Photograph from an automated digital microscope: urine filter membrane, 4× objective.
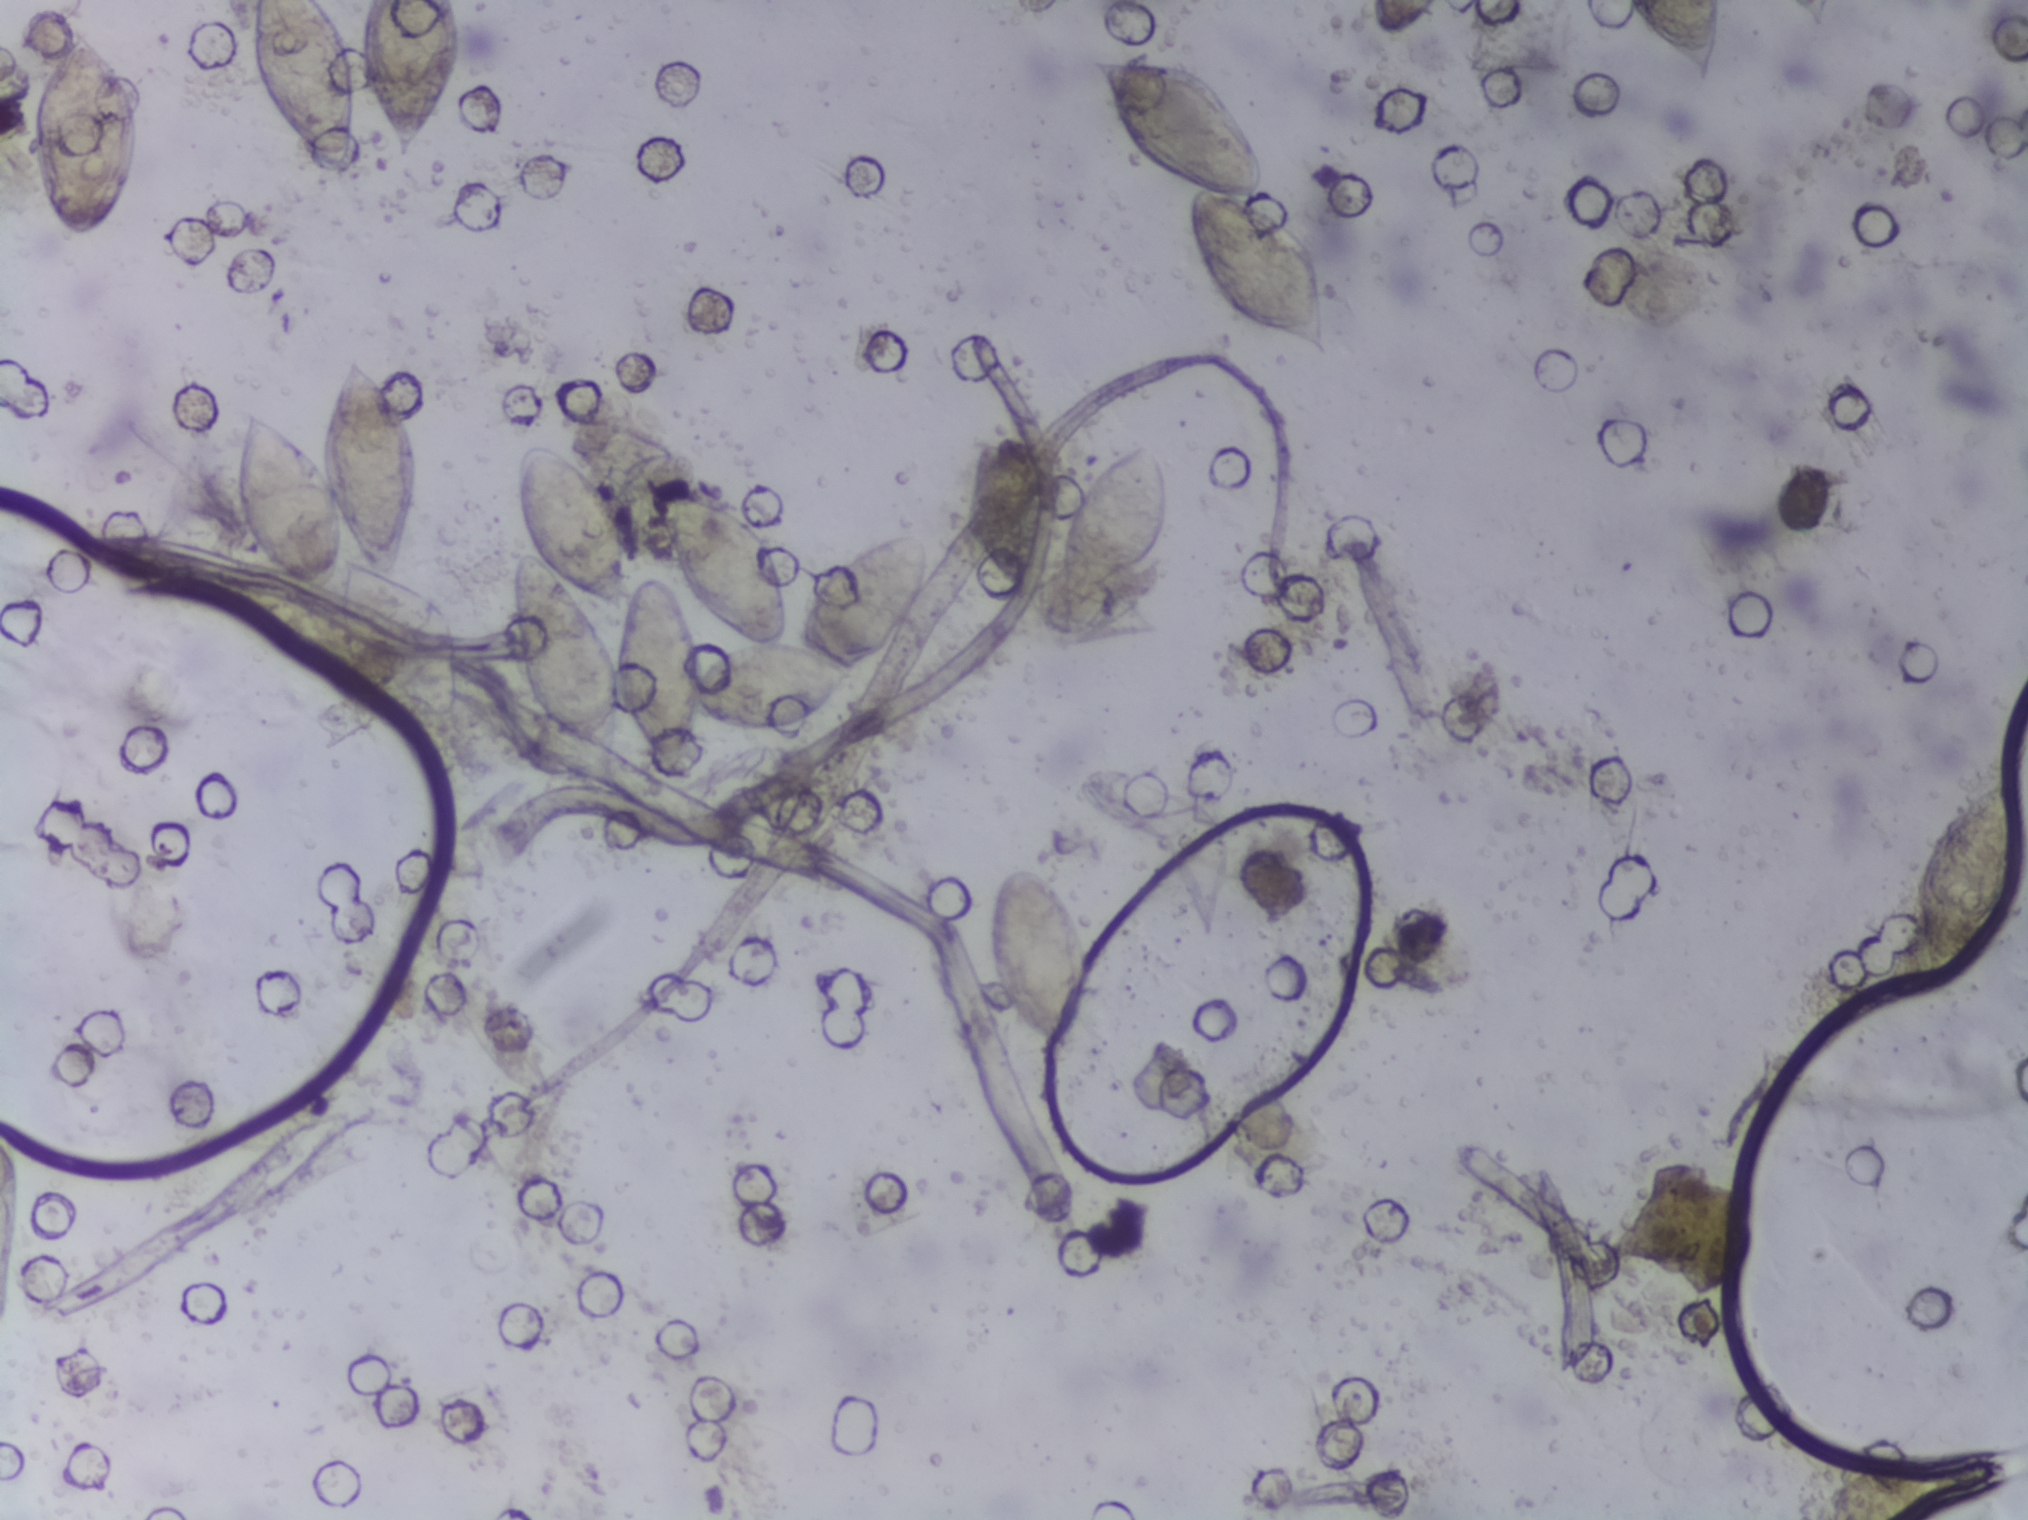
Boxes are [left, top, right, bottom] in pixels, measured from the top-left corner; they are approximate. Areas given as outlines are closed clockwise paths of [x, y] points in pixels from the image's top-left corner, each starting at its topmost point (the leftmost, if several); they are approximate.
Findings: 11 areas outlined as Schistosoma eggs. Locations, left to right: box [28, 30, 142, 244]; box [235, 352, 460, 722]; box [248, 0, 358, 184] (reaching the top edge of the frame); box [361, 0, 462, 163] (reaching the top edge of the frame); outline [534, 438], [554, 441], [602, 478], [624, 521], [627, 589], [642, 578], [670, 584], [700, 636], [705, 663], [722, 645], [727, 649], [739, 641], [699, 606], [670, 553], [650, 483], [697, 491], [768, 530], [788, 579], [788, 637], [794, 640], [816, 578], [894, 535], [922, 535], [929, 585], [899, 636], [858, 670], [828, 709], [799, 727], [731, 734], [705, 723], [683, 774], [664, 777], [626, 715], [622, 747], [611, 763], [576, 761], [549, 736], [529, 697], [508, 622], [514, 563], [521, 551], [532, 549], [519, 517], [516, 462] (eggs clustered together); box [964, 430, 1045, 595]; box [987, 867, 1089, 1050]; box [1059, 442, 1171, 618]; outline [1100, 55], [1182, 59], [1229, 94], [1263, 166], [1262, 193], [1245, 199], [1293, 222], [1307, 237], [1323, 286], [1332, 358], [1257, 330], [1216, 297], [1188, 219], [1193, 188], [1151, 165], [1122, 138], [1094, 57]; box [1626, 0, 1719, 82] (reaching the top edge of the frame); box [1916, 781, 2022, 977]. An outlined area can hold more than one egg.